Urine filter membrane photographed through a 4× microscope objective. The image covers about 1.5 × 1.1 mm of the membrane.
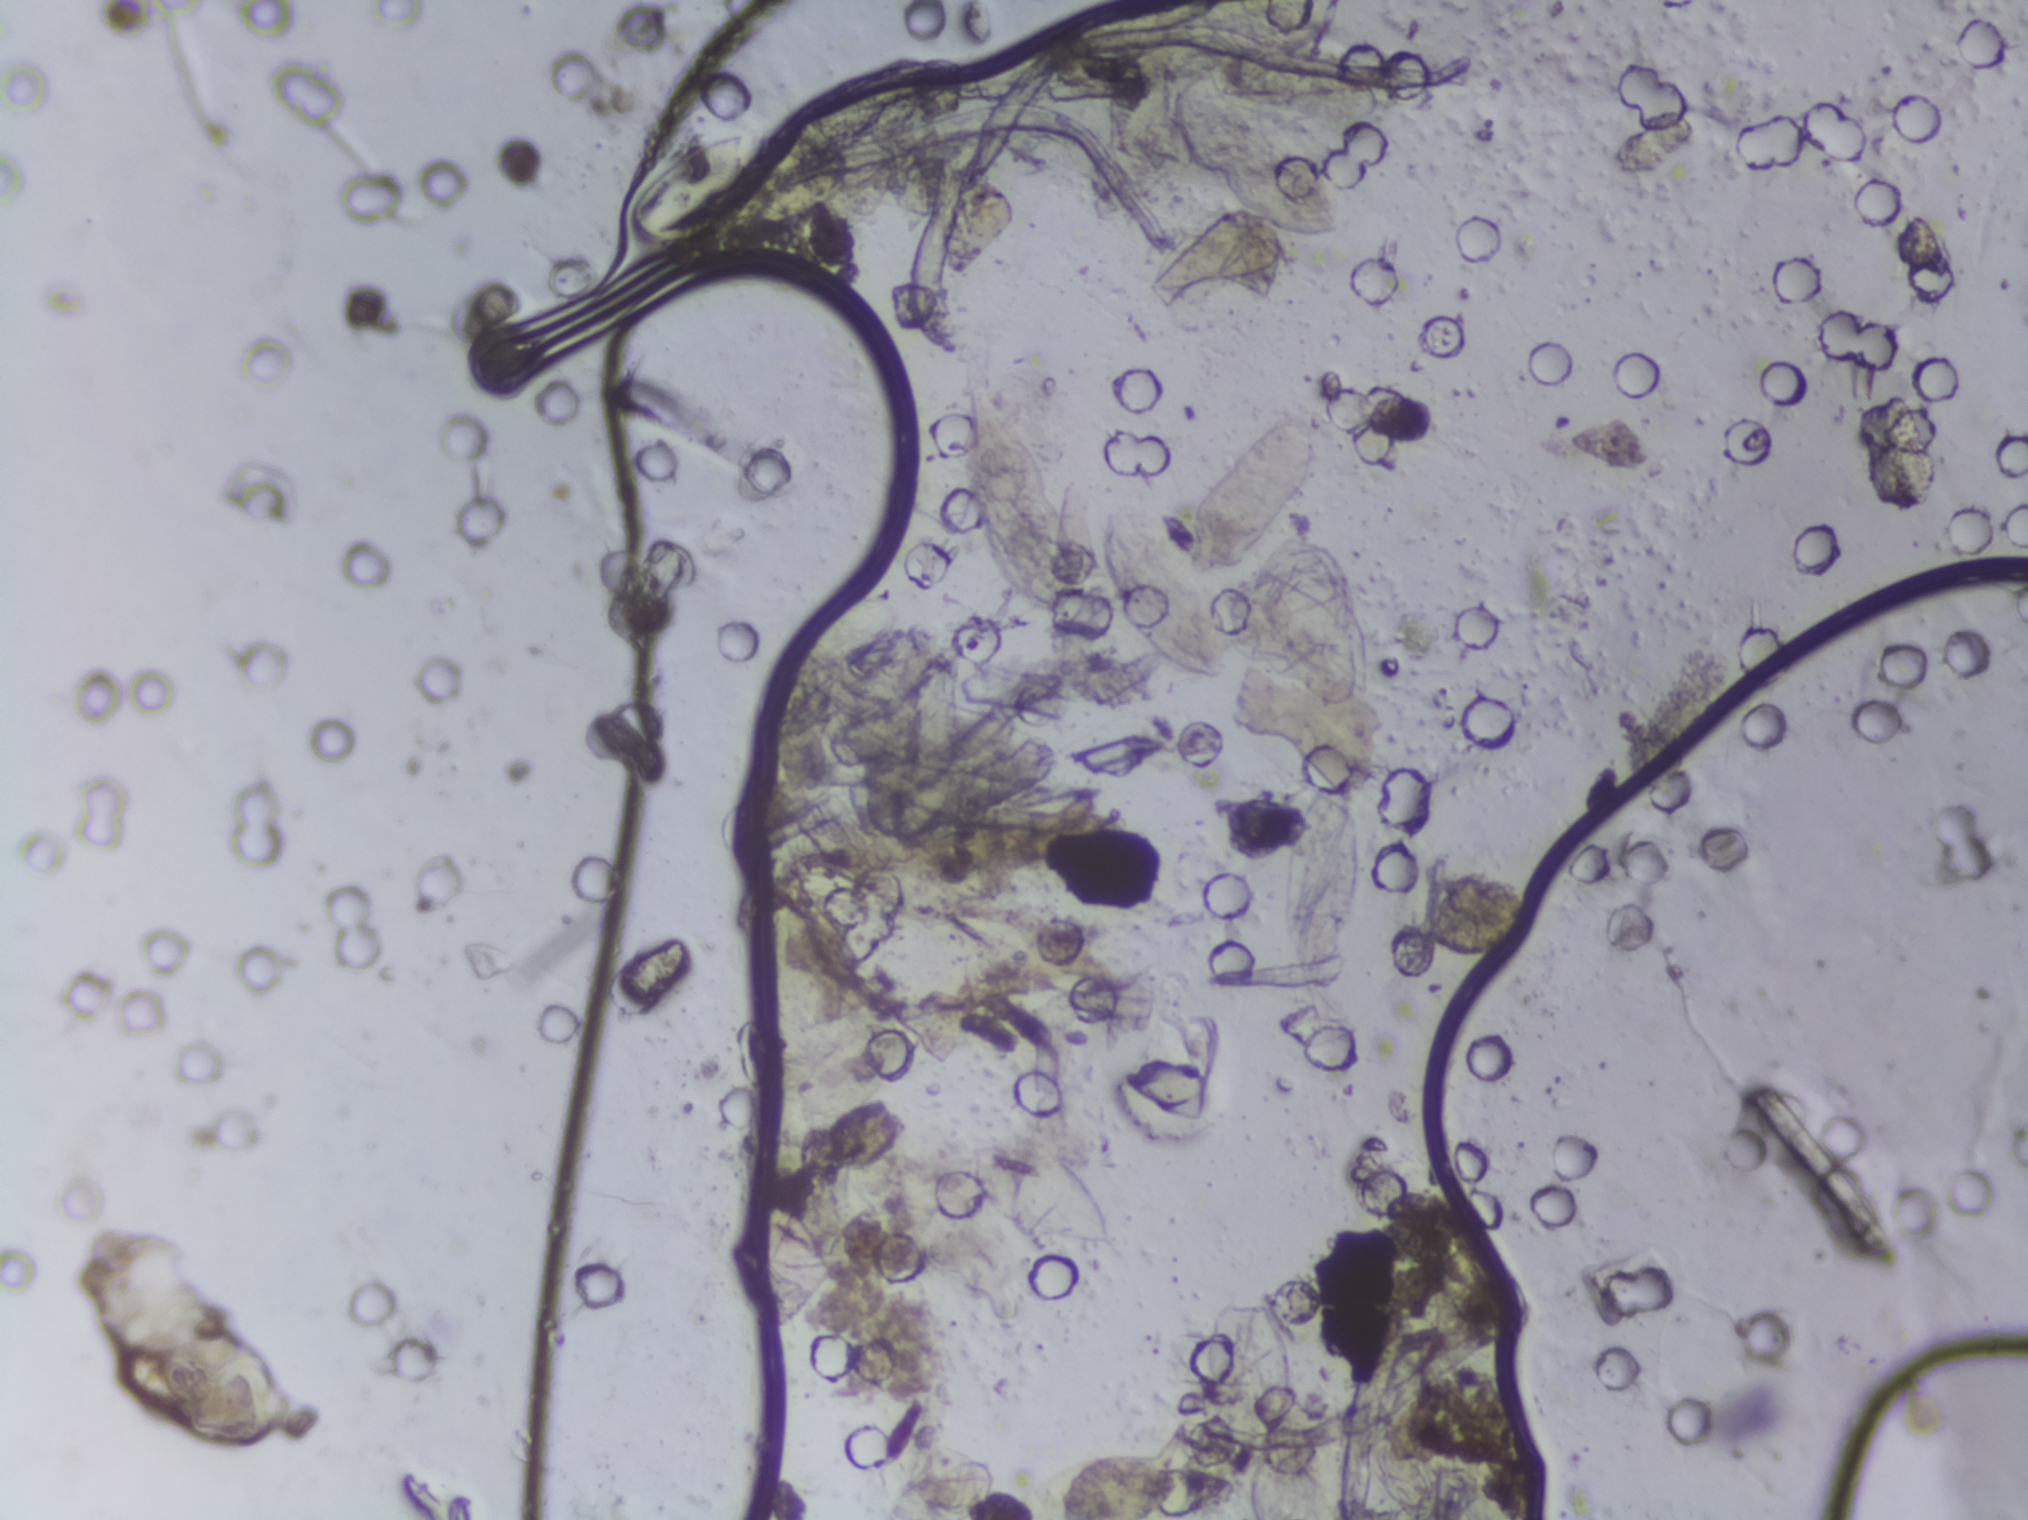
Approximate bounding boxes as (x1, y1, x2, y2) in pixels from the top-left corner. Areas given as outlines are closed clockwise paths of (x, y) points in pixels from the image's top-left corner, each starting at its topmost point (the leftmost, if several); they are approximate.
Seven areas of this image are outlined as Schistosoma eggs, from left to right: box (621, 126, 785, 247); box (881, 1451, 998, 1519) (reaching the bottom edge of the frame); outline (974, 385), (996, 393), (996, 402), (1012, 411), (1074, 485), (1095, 543), (1095, 517), (1108, 507), (1144, 512), (1187, 537), (1201, 489), (1231, 442), (1274, 413), (1316, 418), (1322, 428), (1317, 479), (1276, 530), (1295, 531), (1323, 546), (1357, 586), (1364, 646), (1351, 699), (1340, 706), (1312, 701), (1273, 650), (1254, 604), (1254, 572), (1263, 548), (1244, 575), (1216, 579), (1230, 645), (1230, 666), (1222, 676), (1187, 672), (1138, 646), (1116, 621), (1097, 569), (1092, 610), (1073, 632), (1035, 627), (1003, 604), (985, 577), (955, 484), (959, 412) (eggs clustered together); box (969, 1140, 1110, 1247); box (1012, 1451, 1182, 1519) (reaching the bottom edge of the frame); box (1281, 779, 1359, 989); box (1365, 1412, 1446, 1519) (reaching the bottom edge of the frame). A single outlined area may contain several eggs.